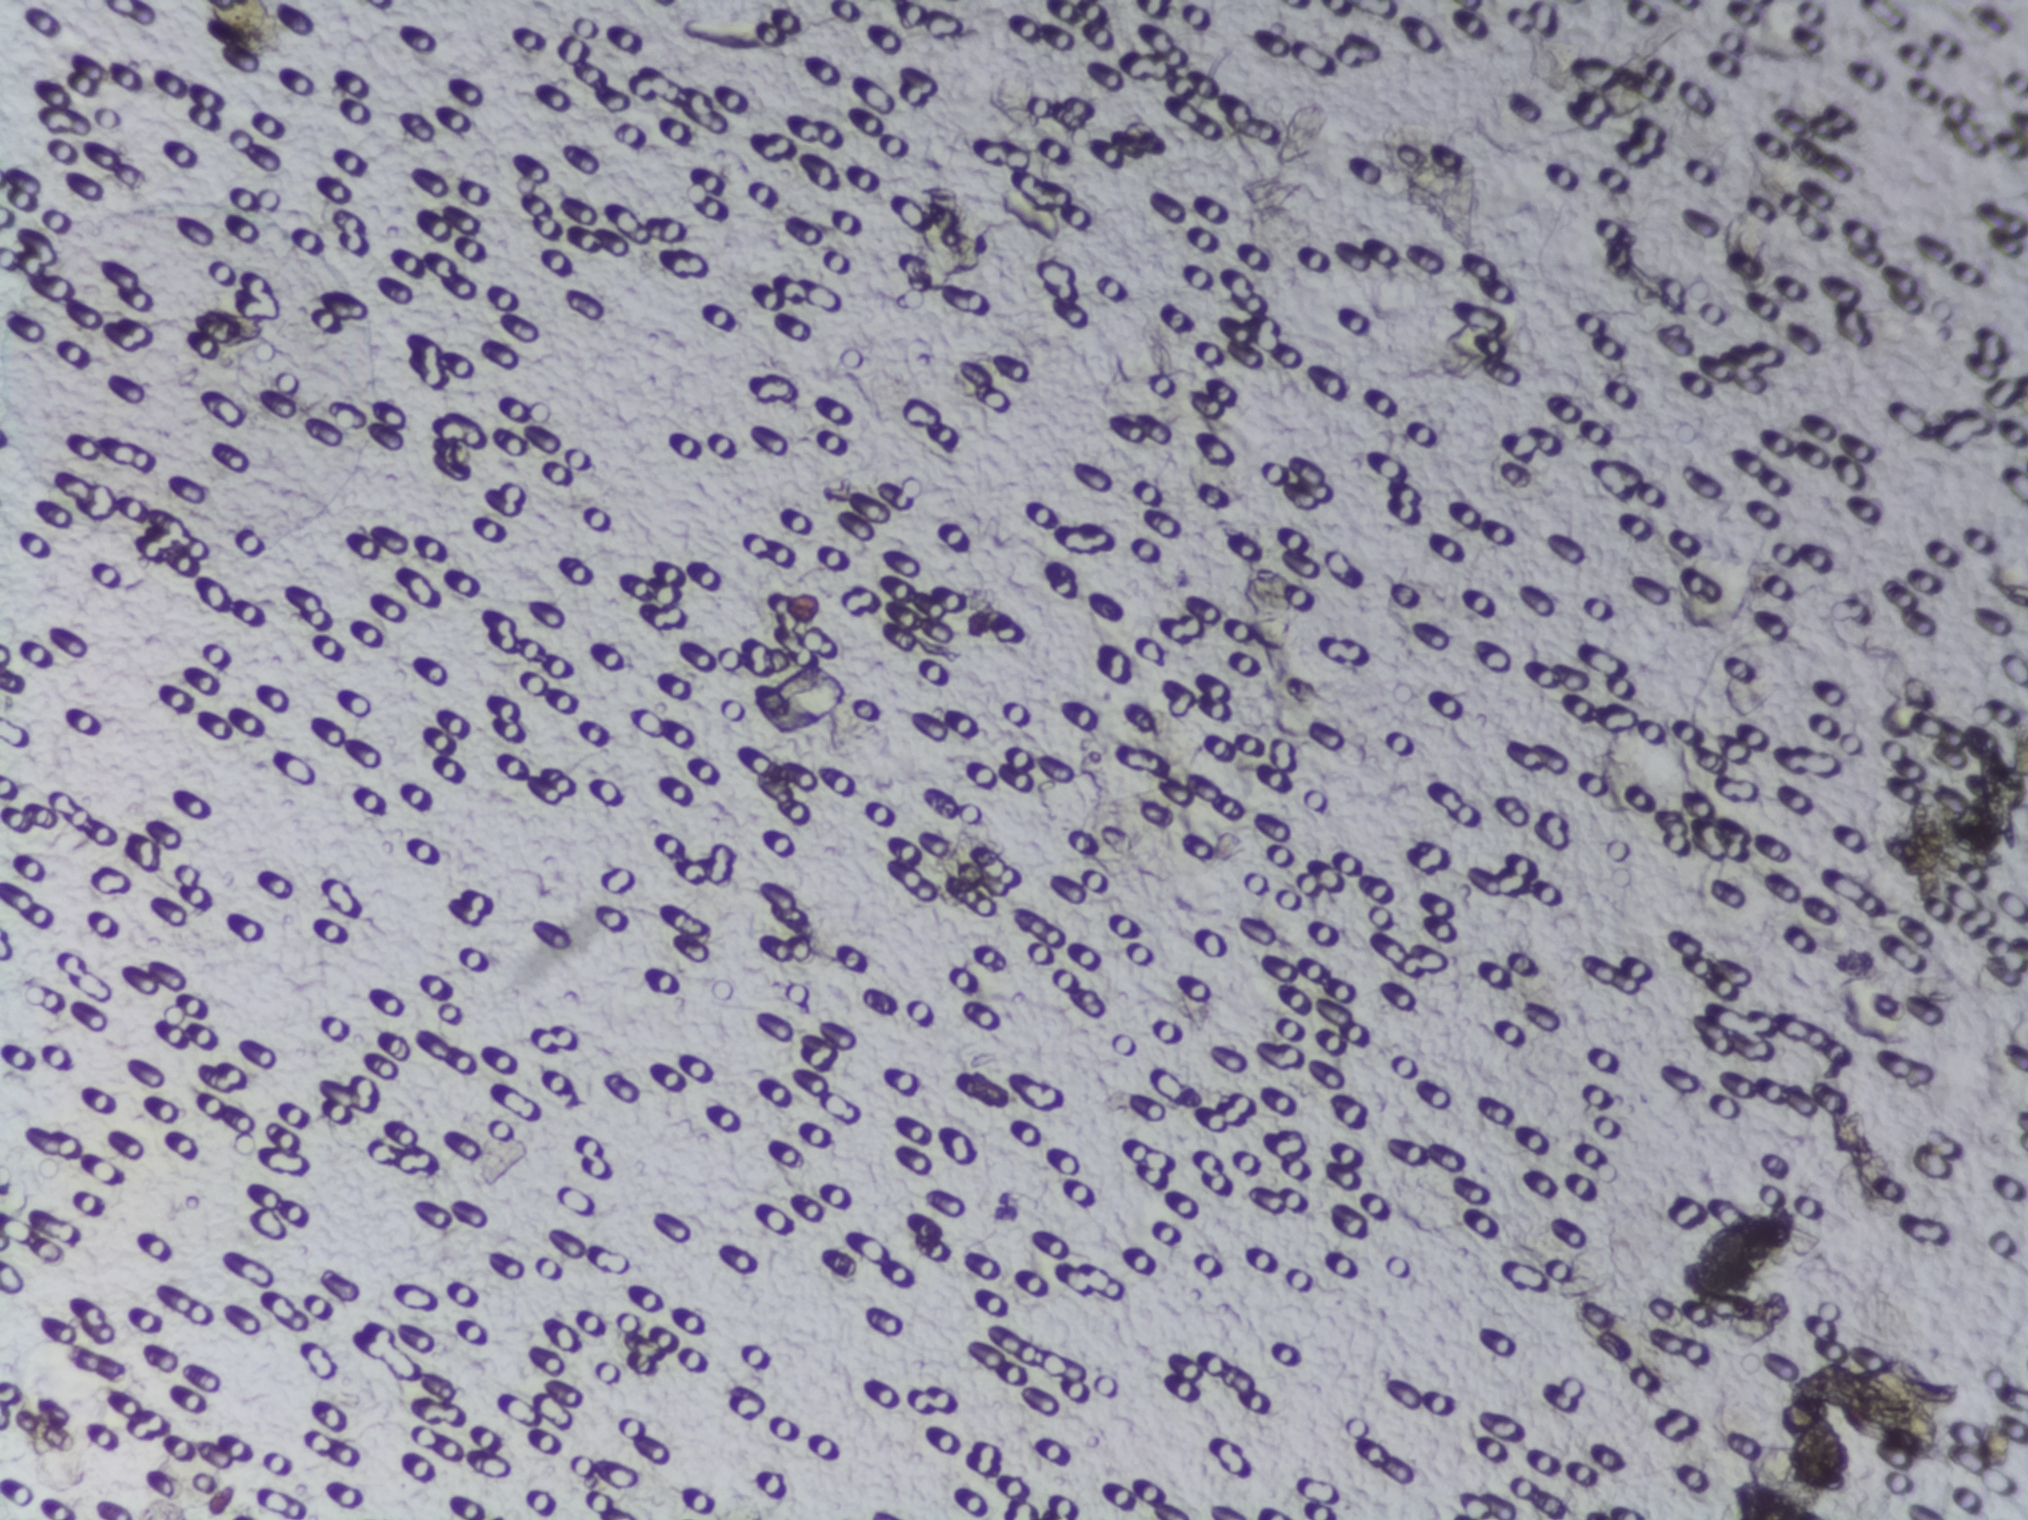
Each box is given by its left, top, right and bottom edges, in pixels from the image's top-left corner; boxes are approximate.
Three areas of this image are outlined as Schistosoma eggs, from left to right: (left=209, top=0, right=282, bottom=57) (reaching the top edge of the frame); (left=1688, top=1211, right=1826, bottom=1288); (left=1824, top=1365, right=1940, bottom=1458). Eggs that touch can end up inside the same outlined area.
One field of view of a urine filter membrane, 4× objective, 2028 × 1520 pixels.